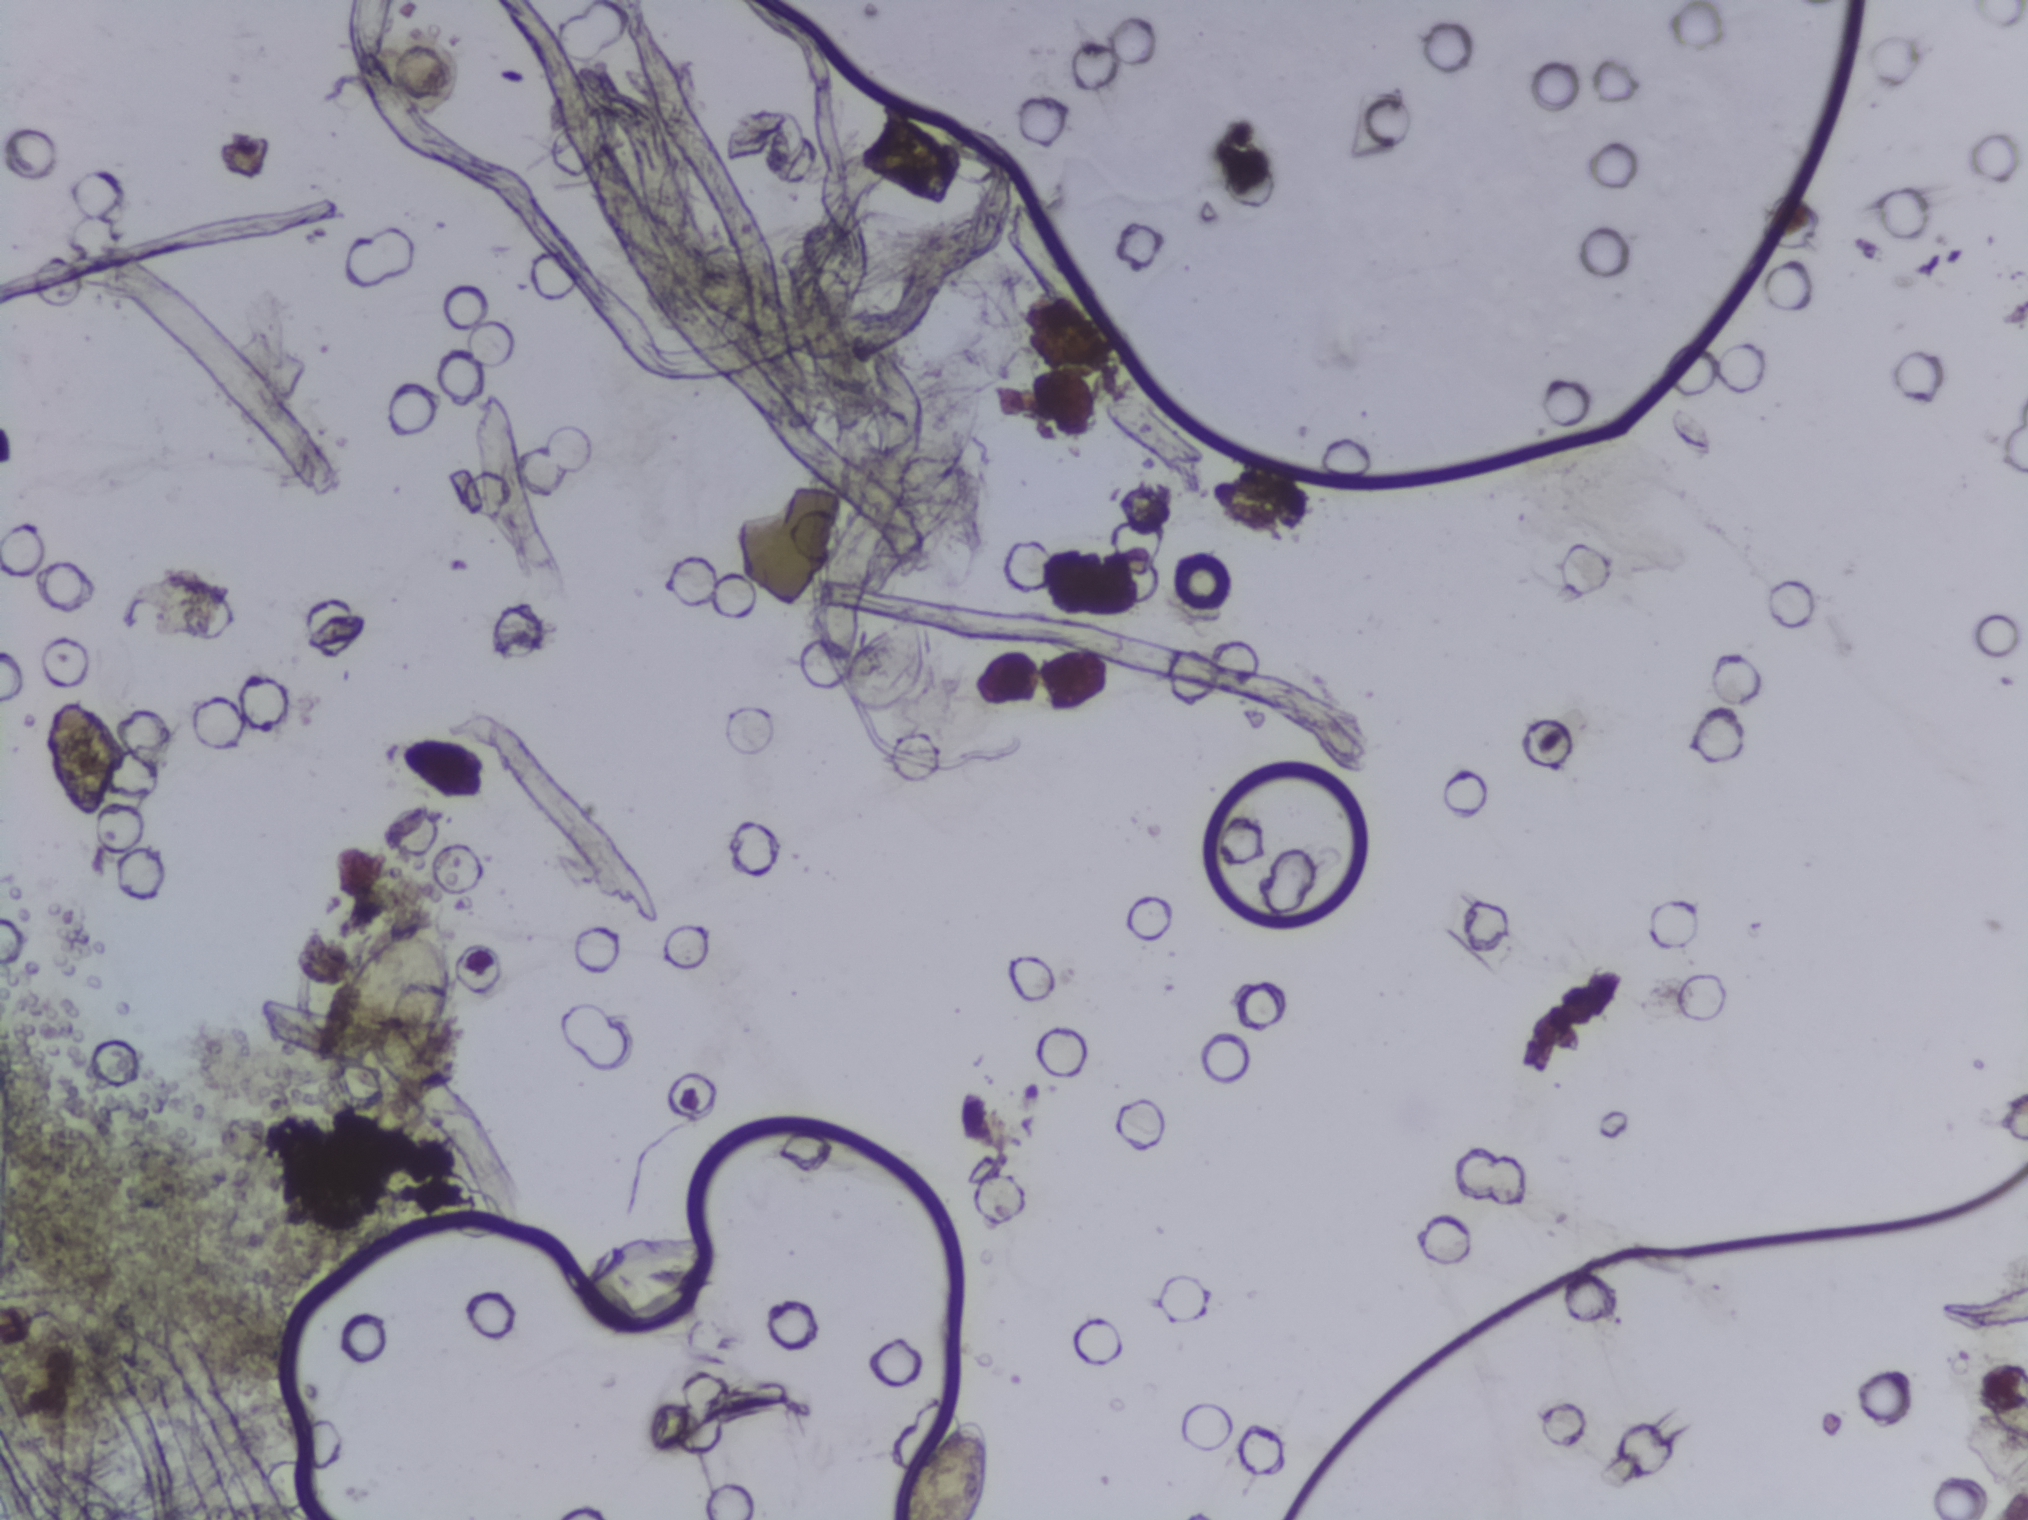
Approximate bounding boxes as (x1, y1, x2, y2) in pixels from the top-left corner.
The expert annotation outlines Schistosoma eggs at (39, 686, 126, 825); (320, 896, 457, 1120); (898, 1414, 990, 1519) (reaching the bottom edge of the frame). About 1.2% of the image's pixels are marked (the marked pixels themselves, not the boxes around them). An outlined area can hold more than one egg.
Urine filter membrane photographed through a 4× microscope objective.